Microscope photograph (4× objective) of a membrane that a urine sample was filtered through.
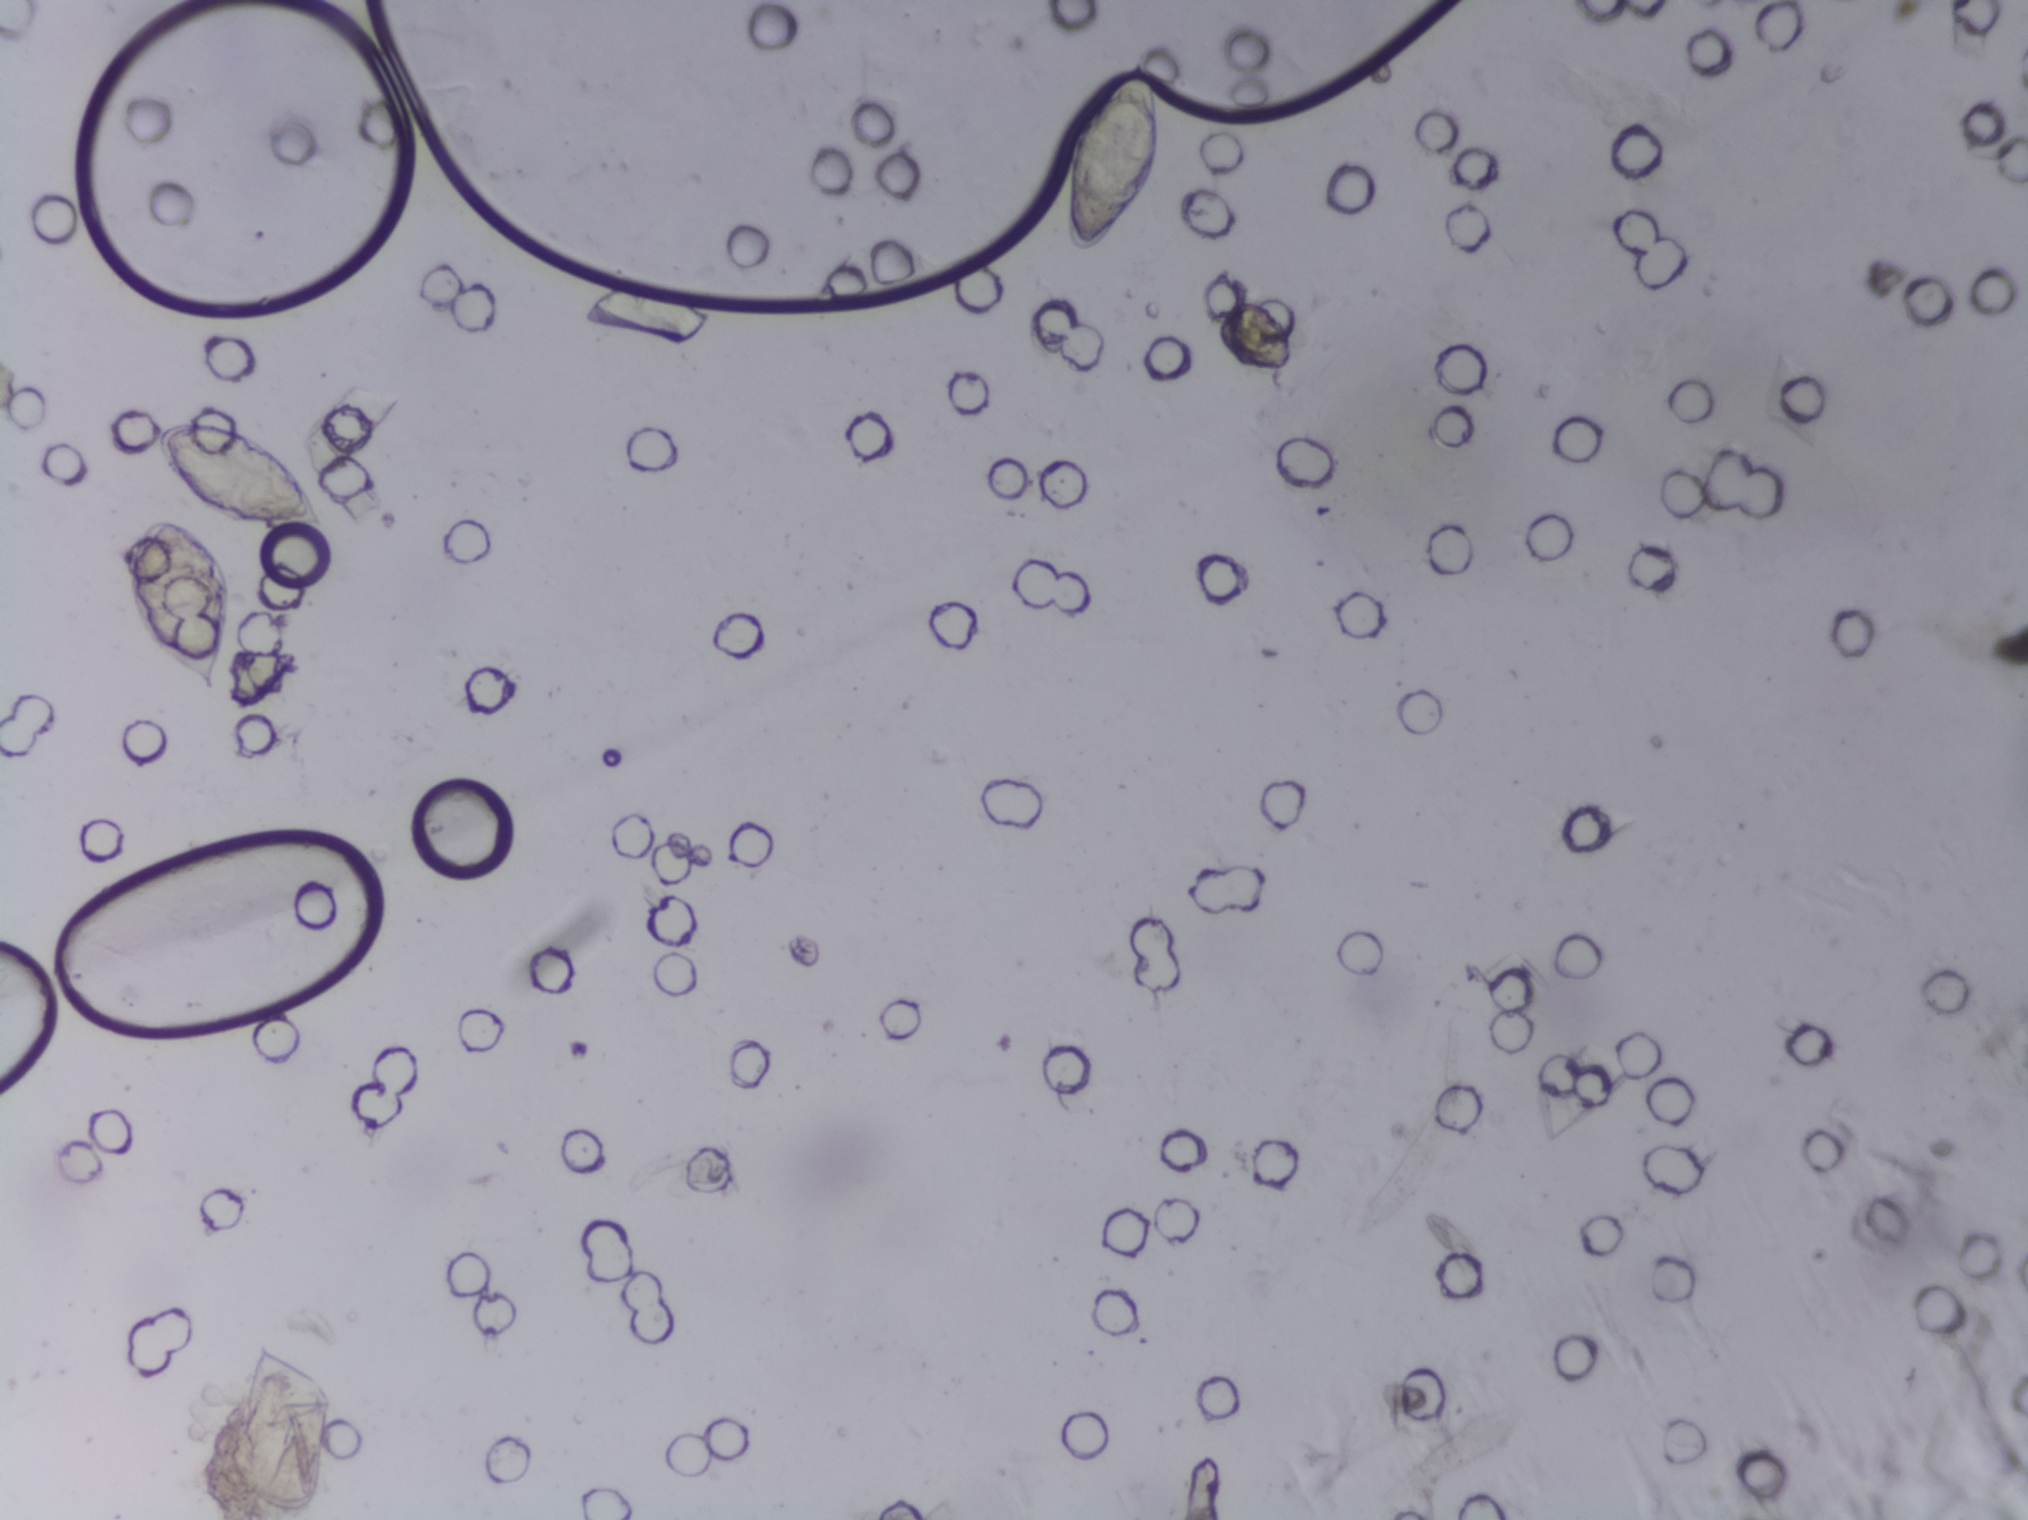
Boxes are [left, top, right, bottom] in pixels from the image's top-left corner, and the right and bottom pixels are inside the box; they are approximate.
{"schistosoma_egg_areas_xyxy_px": [[118, 510, 240, 696], [150, 416, 327, 532], [227, 1336, 333, 1517], [1064, 58, 1164, 255]]}
An outlined area can hold more than one egg.